Photograph from an automated digital microscope: urine filter membrane, 4× objective.
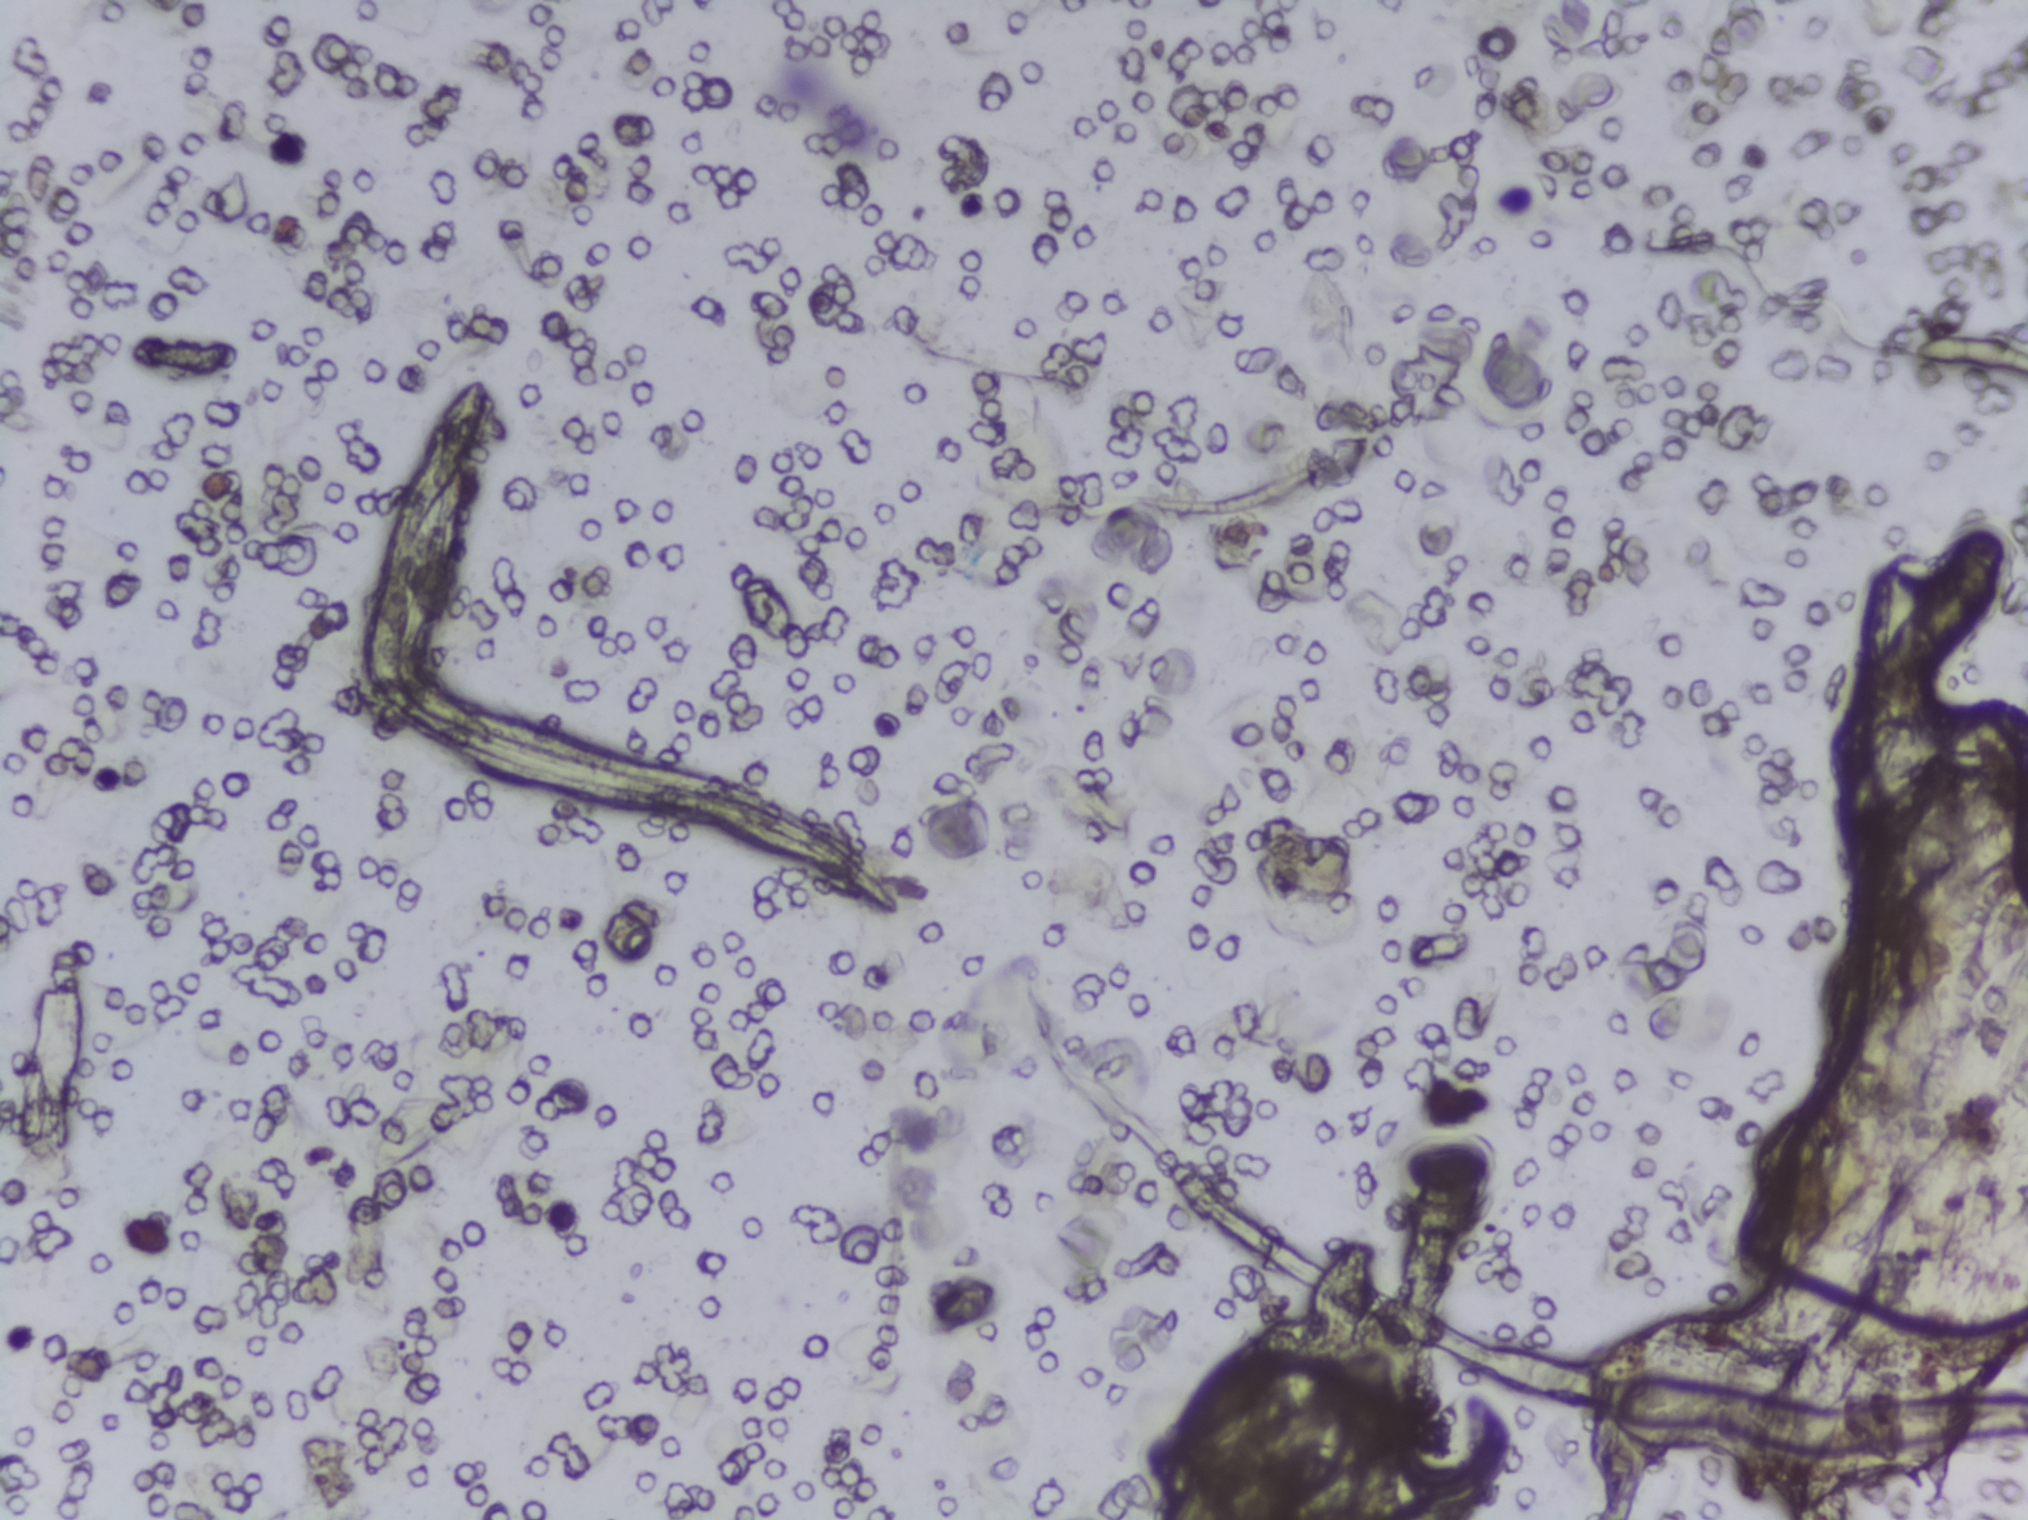
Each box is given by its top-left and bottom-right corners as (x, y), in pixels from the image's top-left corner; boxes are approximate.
The expert annotation marks no Schistosoma egg in this field of view.